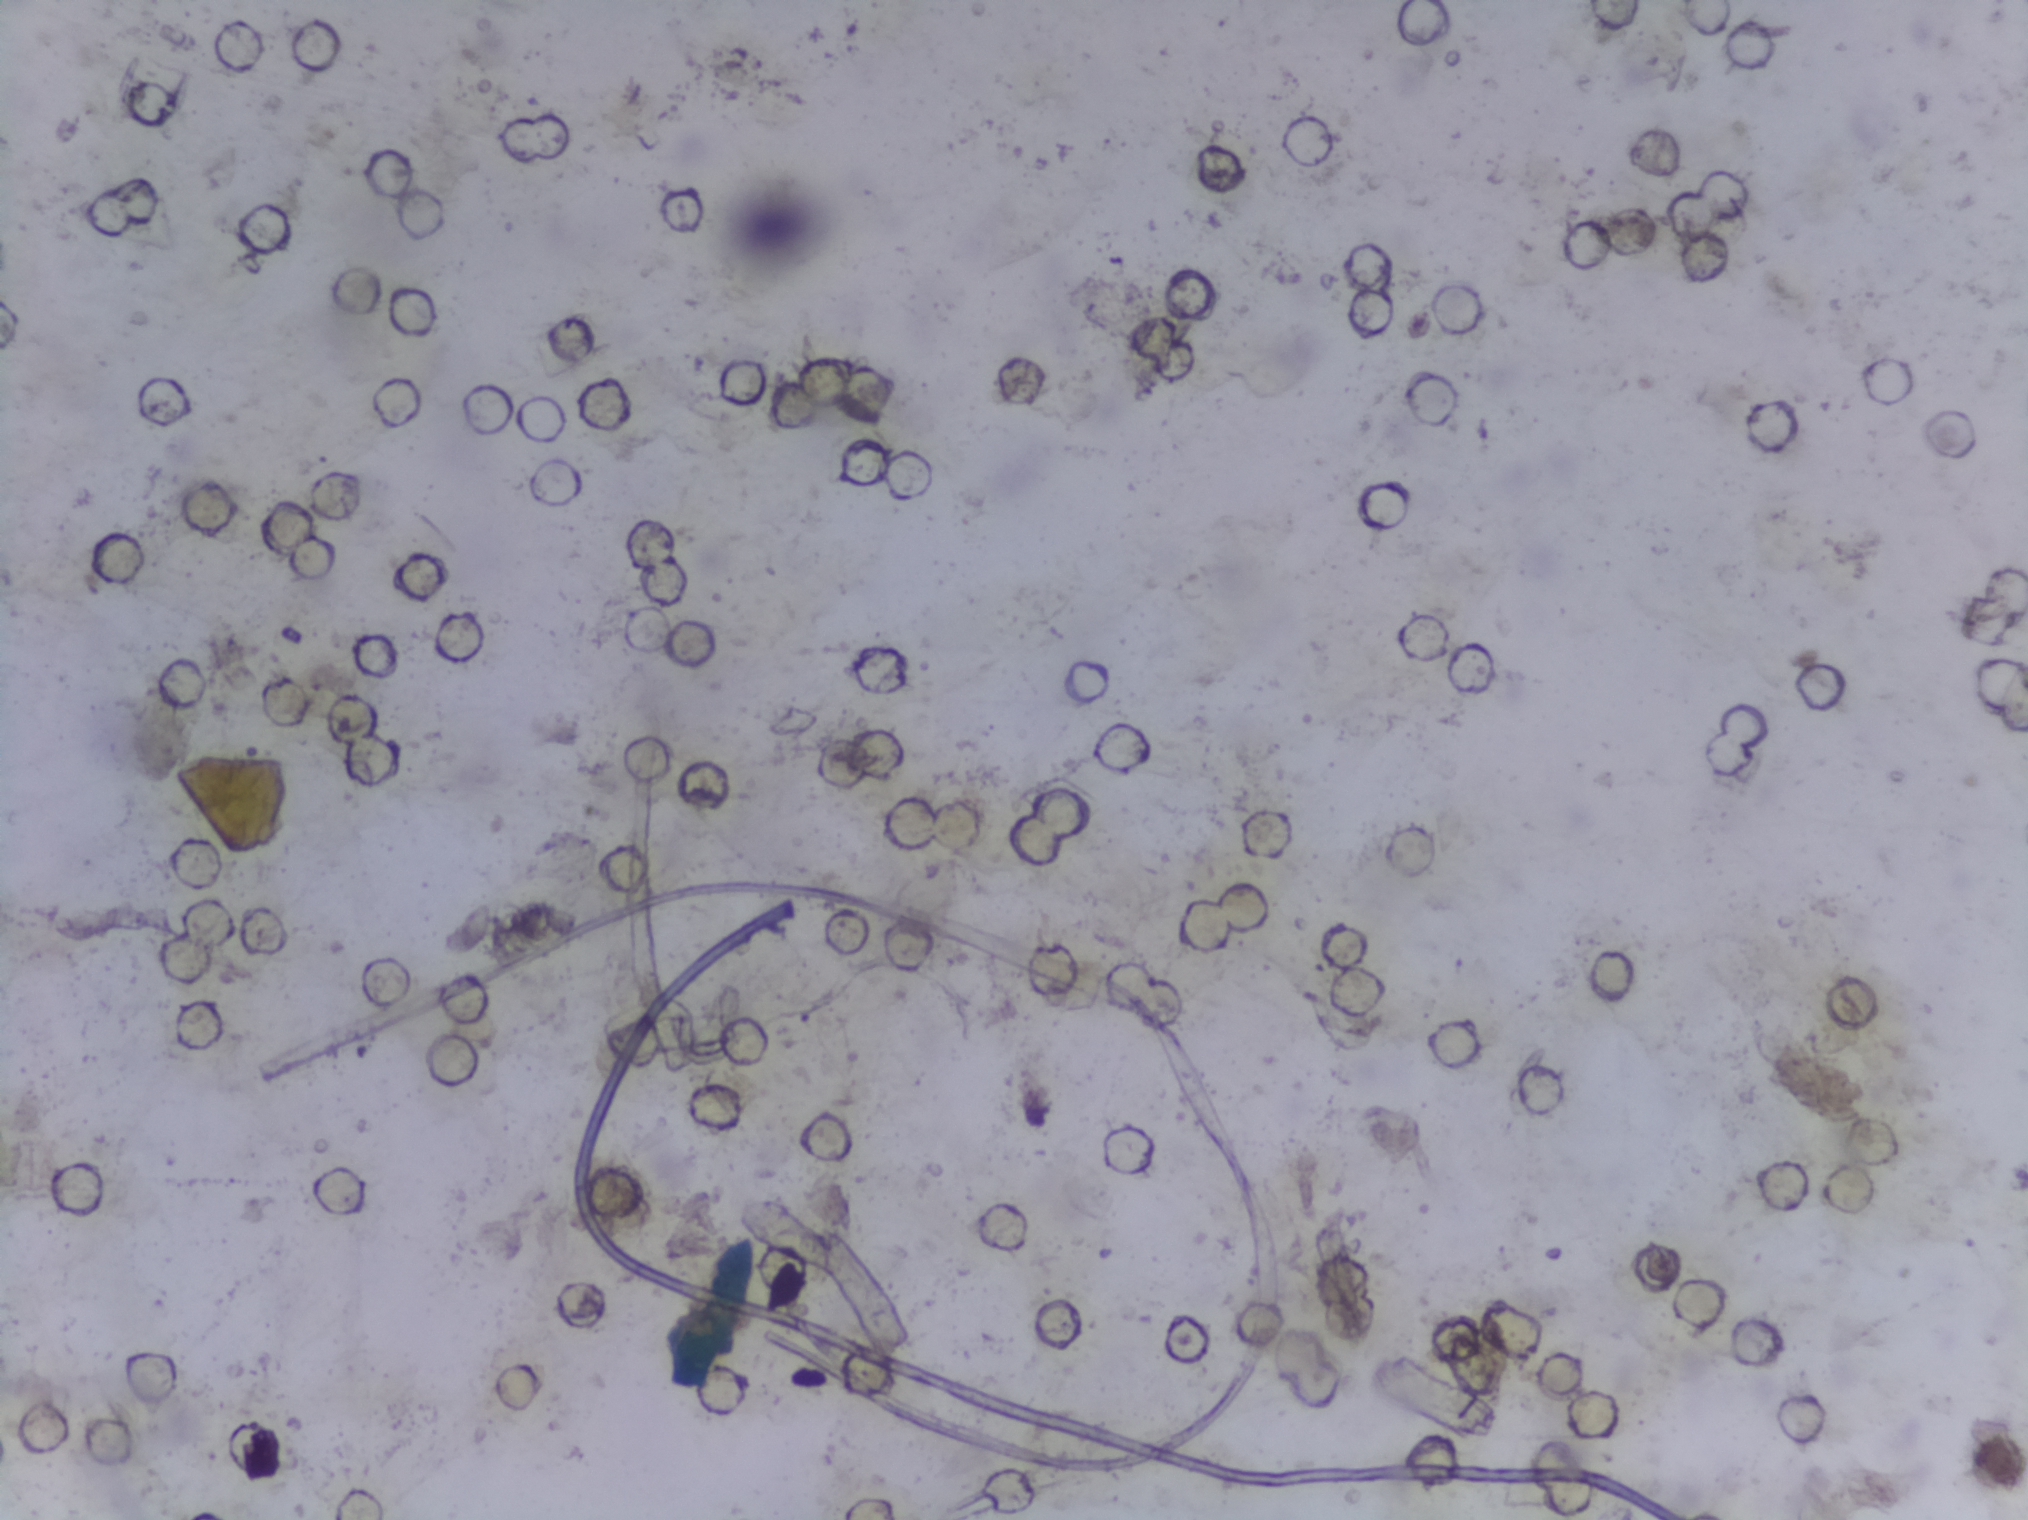
Microscope photograph (4× objective) of a membrane that a urine sample was filtered through.
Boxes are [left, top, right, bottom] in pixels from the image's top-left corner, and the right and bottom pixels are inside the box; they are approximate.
The expert annotation marks no Schistosoma egg in this field of view.